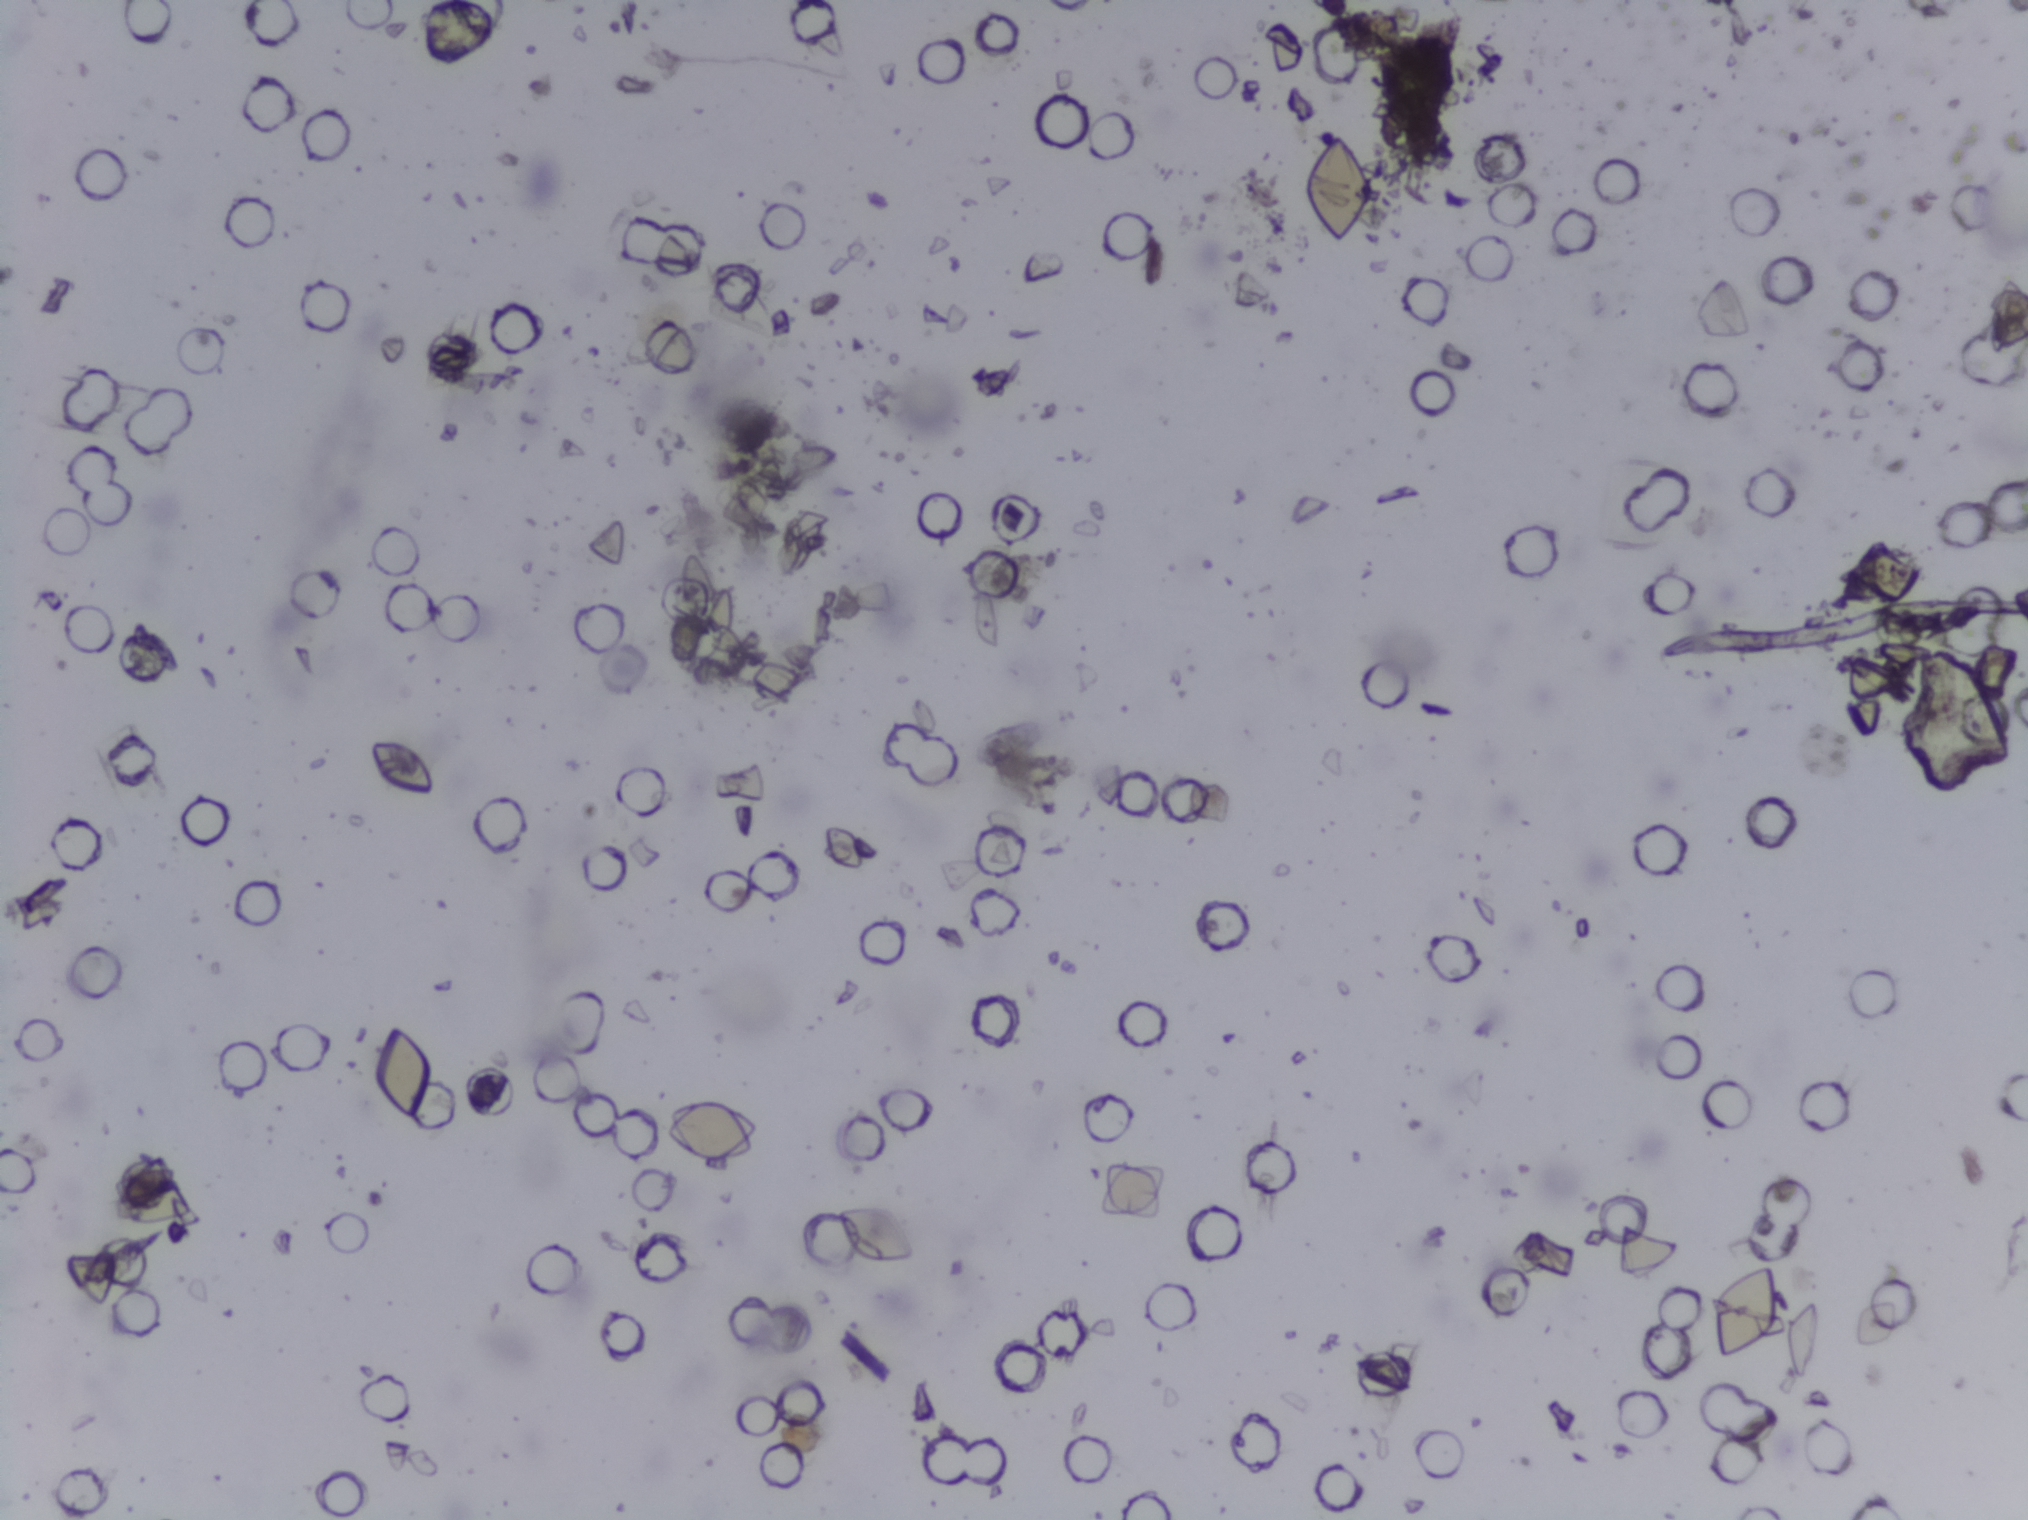
Photograph from an automated digital microscope: urine filter membrane, 4× objective. The field of view is about 1.5 mm × 1.1 mm.
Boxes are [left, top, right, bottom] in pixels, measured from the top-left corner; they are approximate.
No area of this image was outlined as a Schistosoma egg.